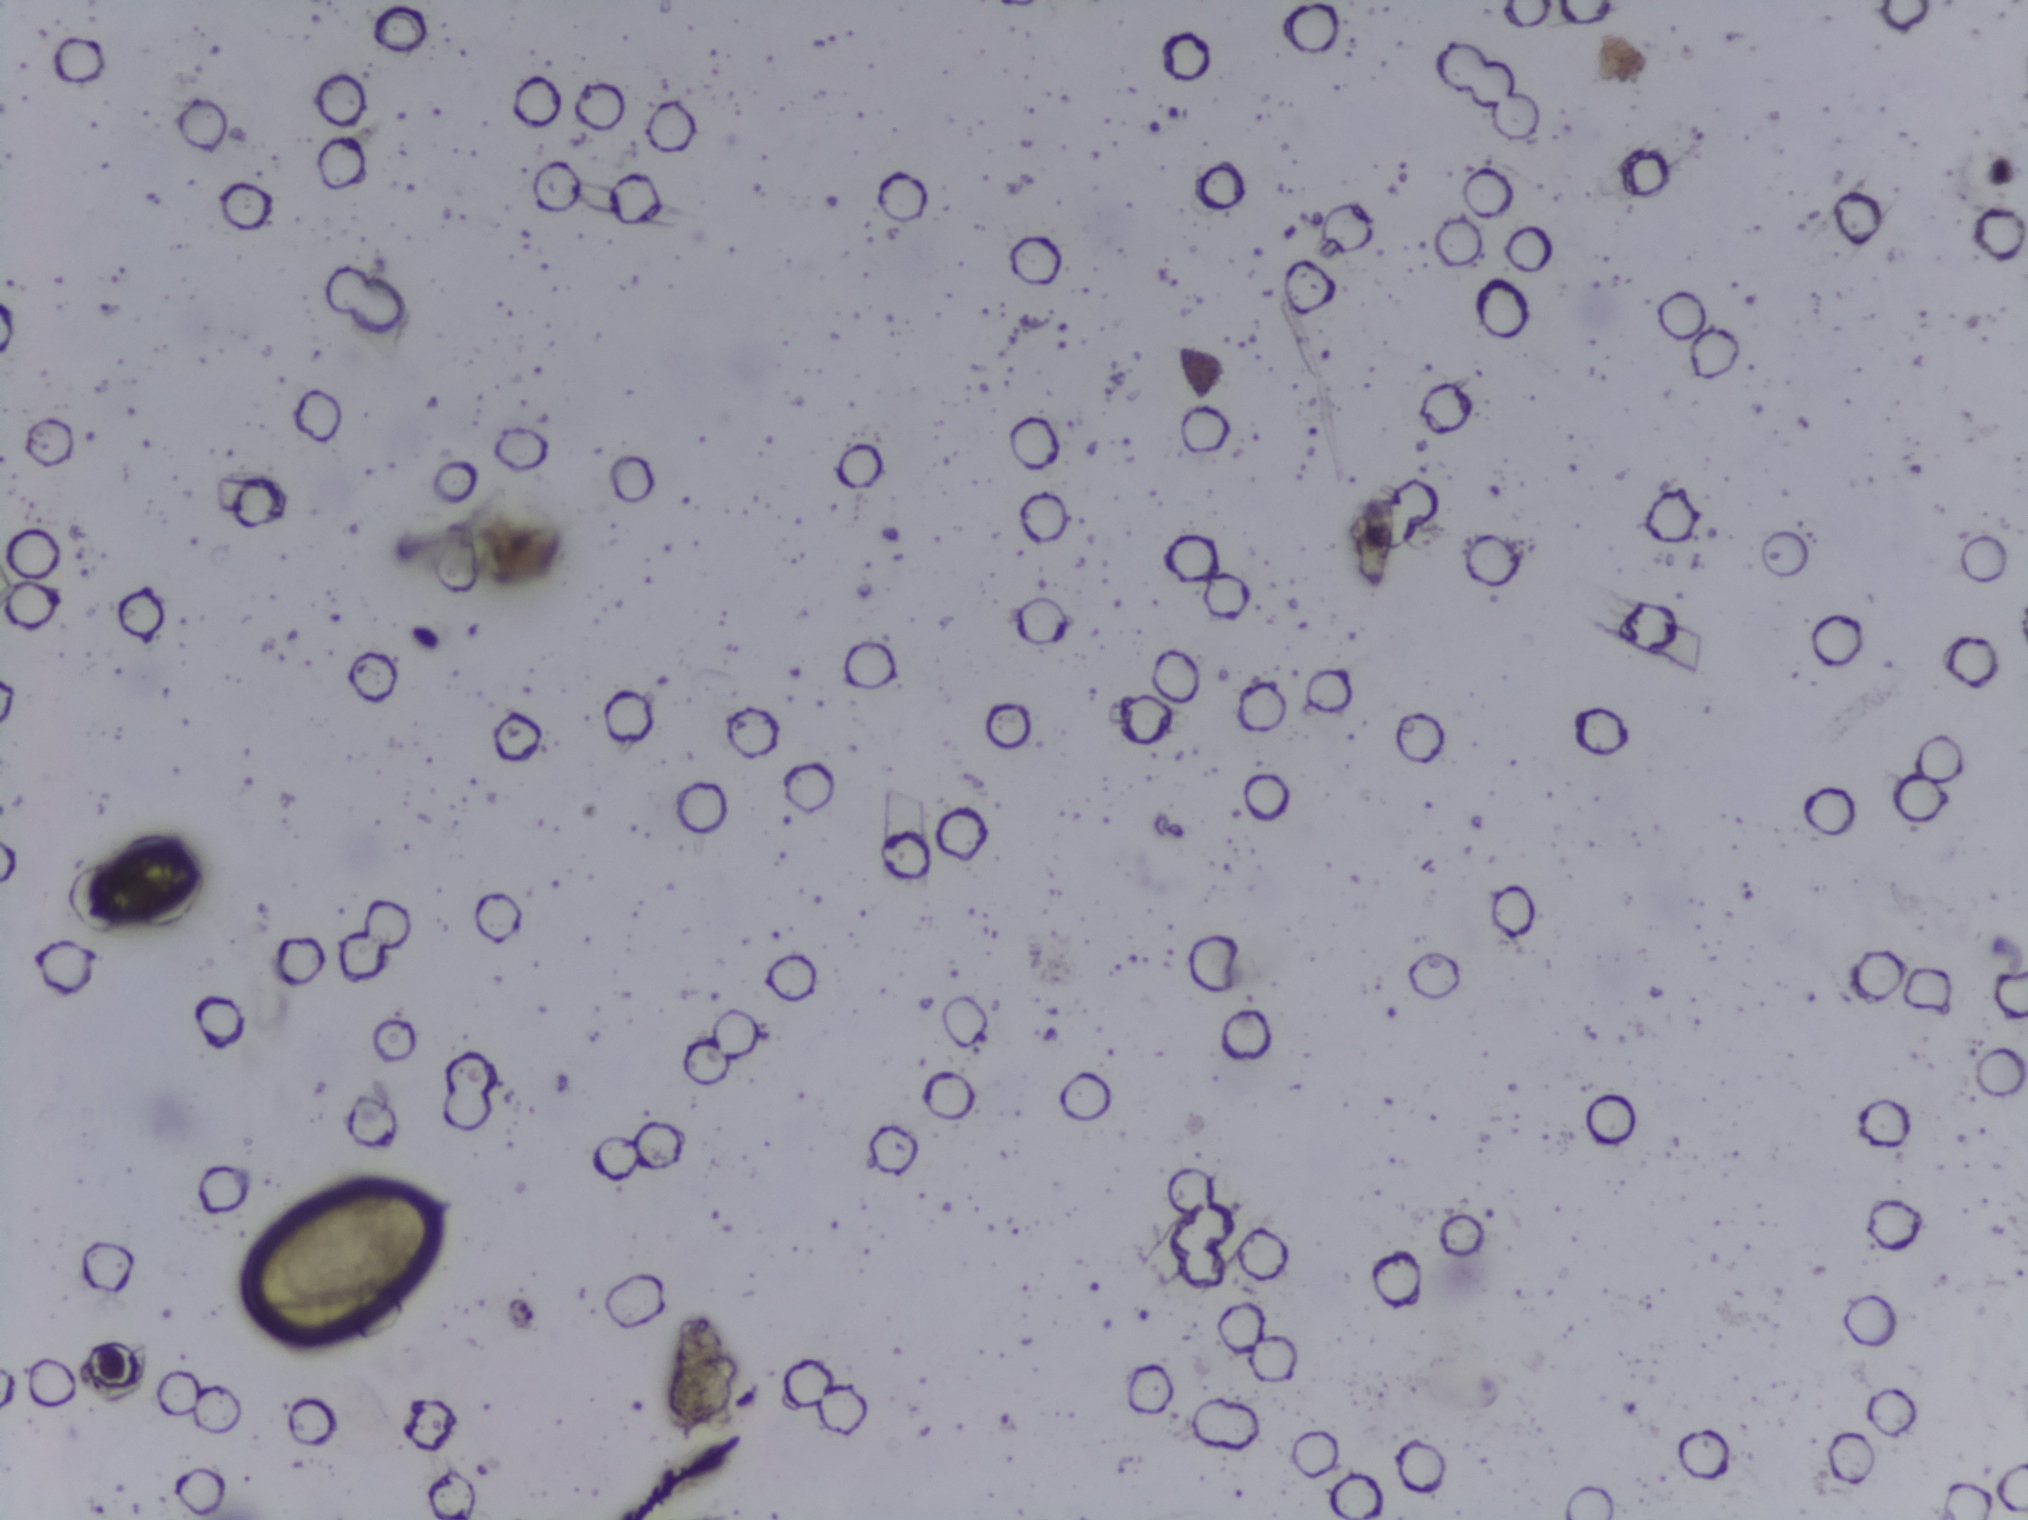
Urine filter membrane photographed through a 4× microscope objective.
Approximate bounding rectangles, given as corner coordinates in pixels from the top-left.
One area of this image is outlined as Schistosoma eggs: (x1=238, y1=1173, x2=456, y2=1318). A single outlined area may contain several eggs.